Urine filter membrane photographed through a 4× microscope objective.
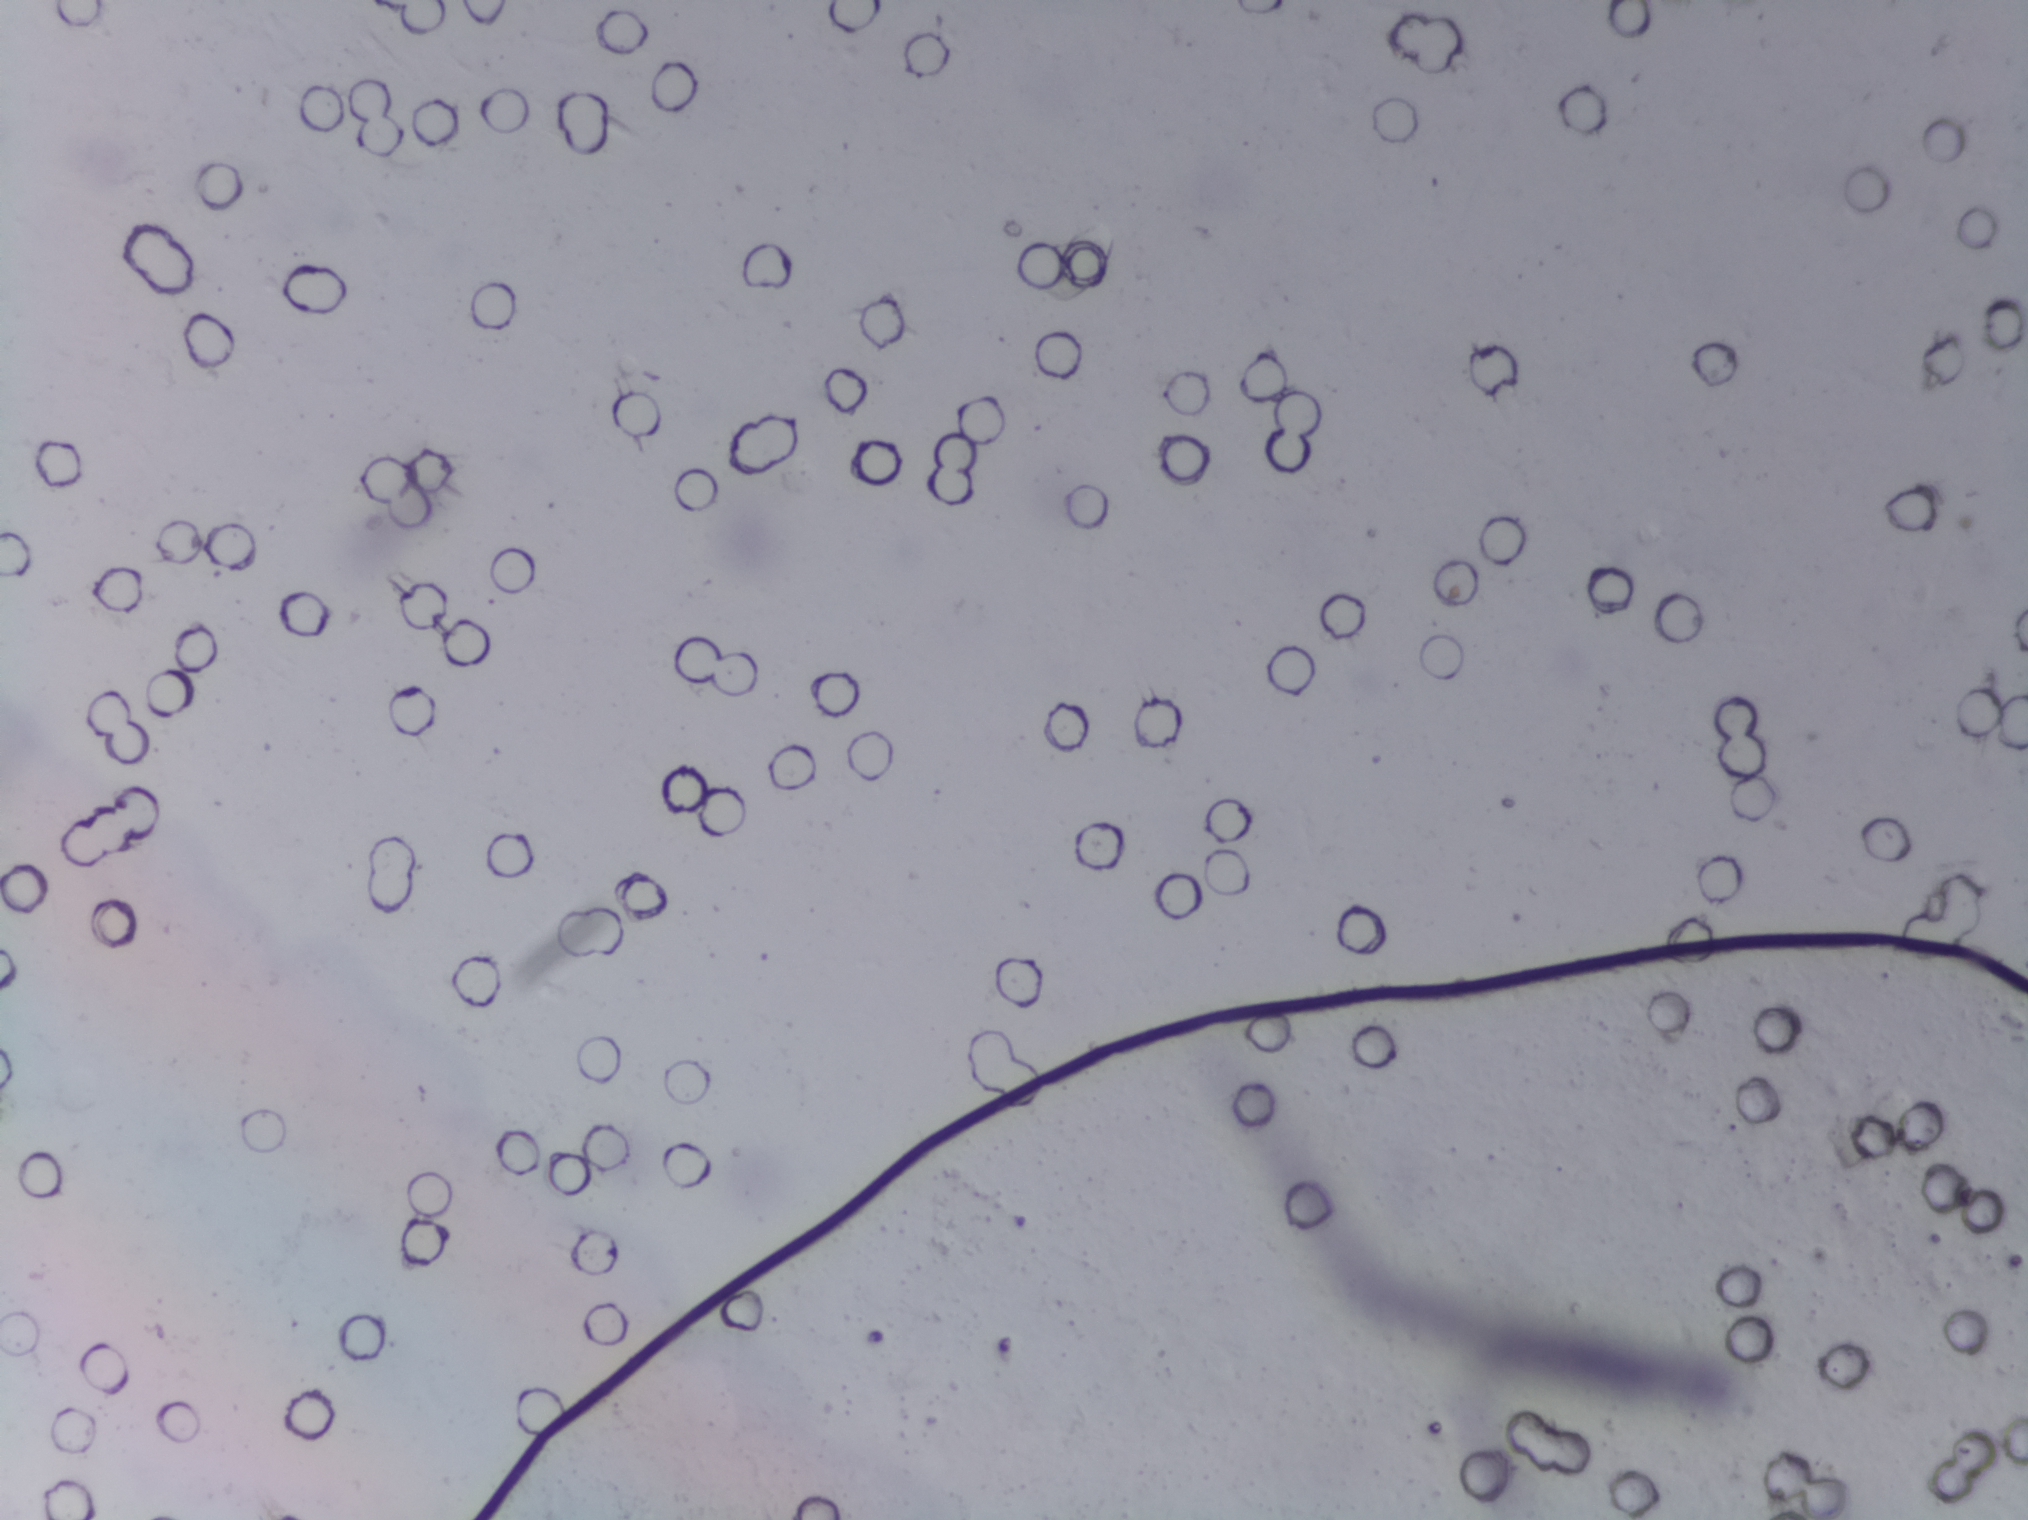
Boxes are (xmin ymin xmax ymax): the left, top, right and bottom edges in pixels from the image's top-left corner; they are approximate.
The expert annotation outlines no Schistosoma egg in this image.